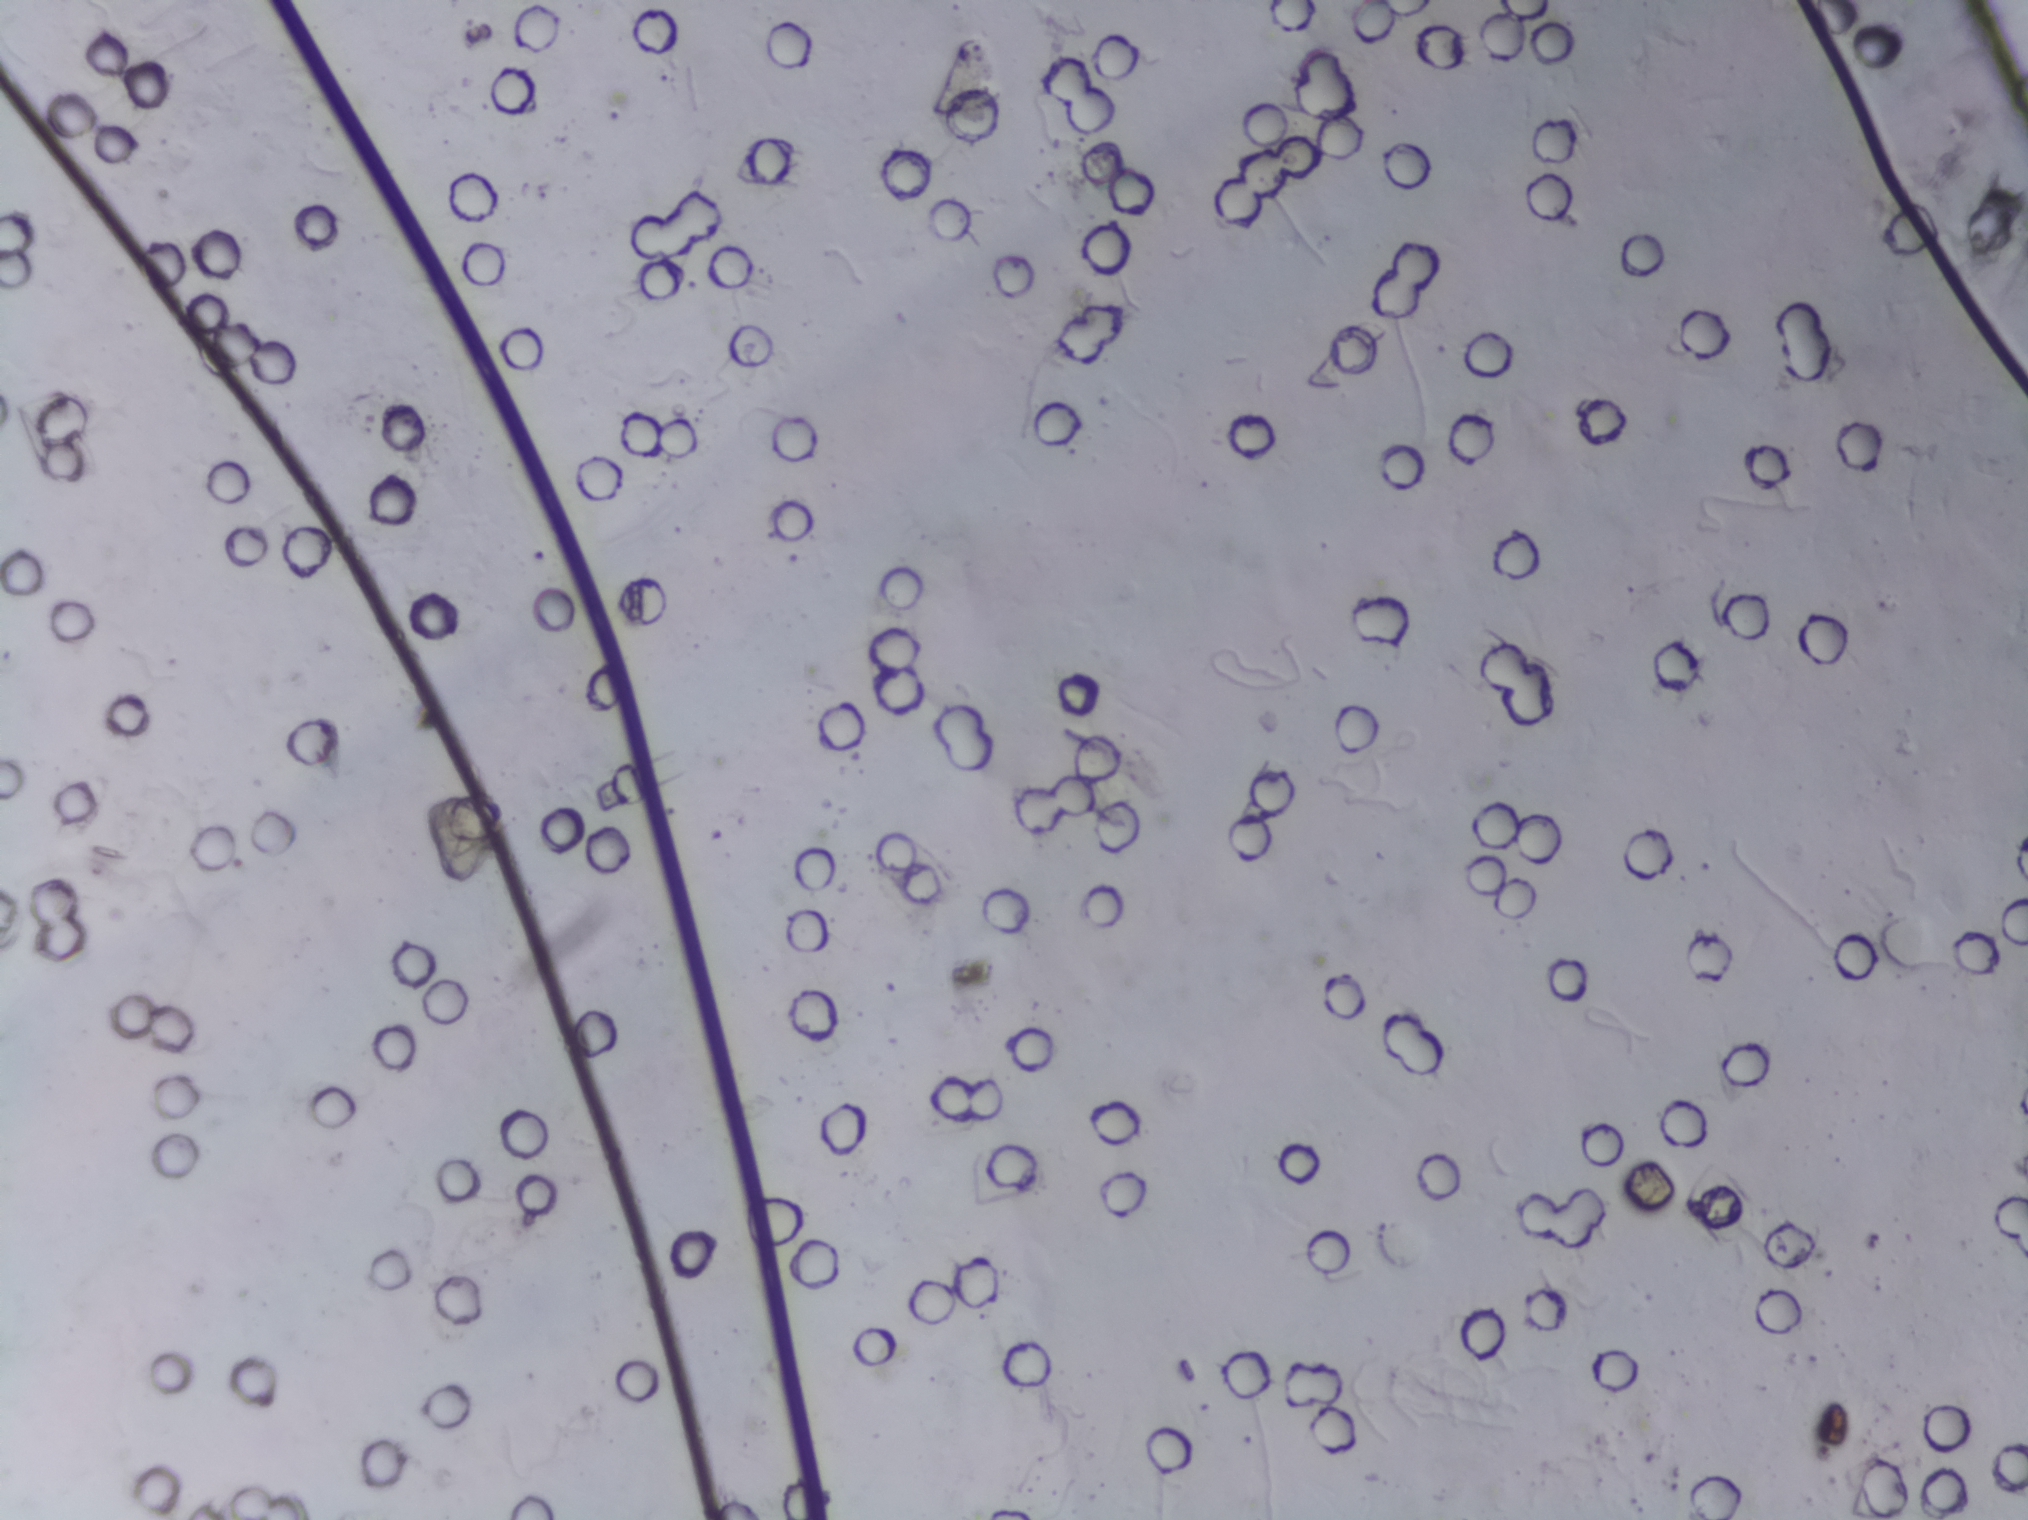
Urine filter membrane photographed through a 4× microscope objective. Field of view: about 1.5 mm wide and 1.1 mm high.
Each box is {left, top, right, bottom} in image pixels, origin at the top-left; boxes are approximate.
The expert annotation outlines no Schistosoma egg in this image.